Urine filtration membrane under a 4× objective, photographed by an automated digital microscope.
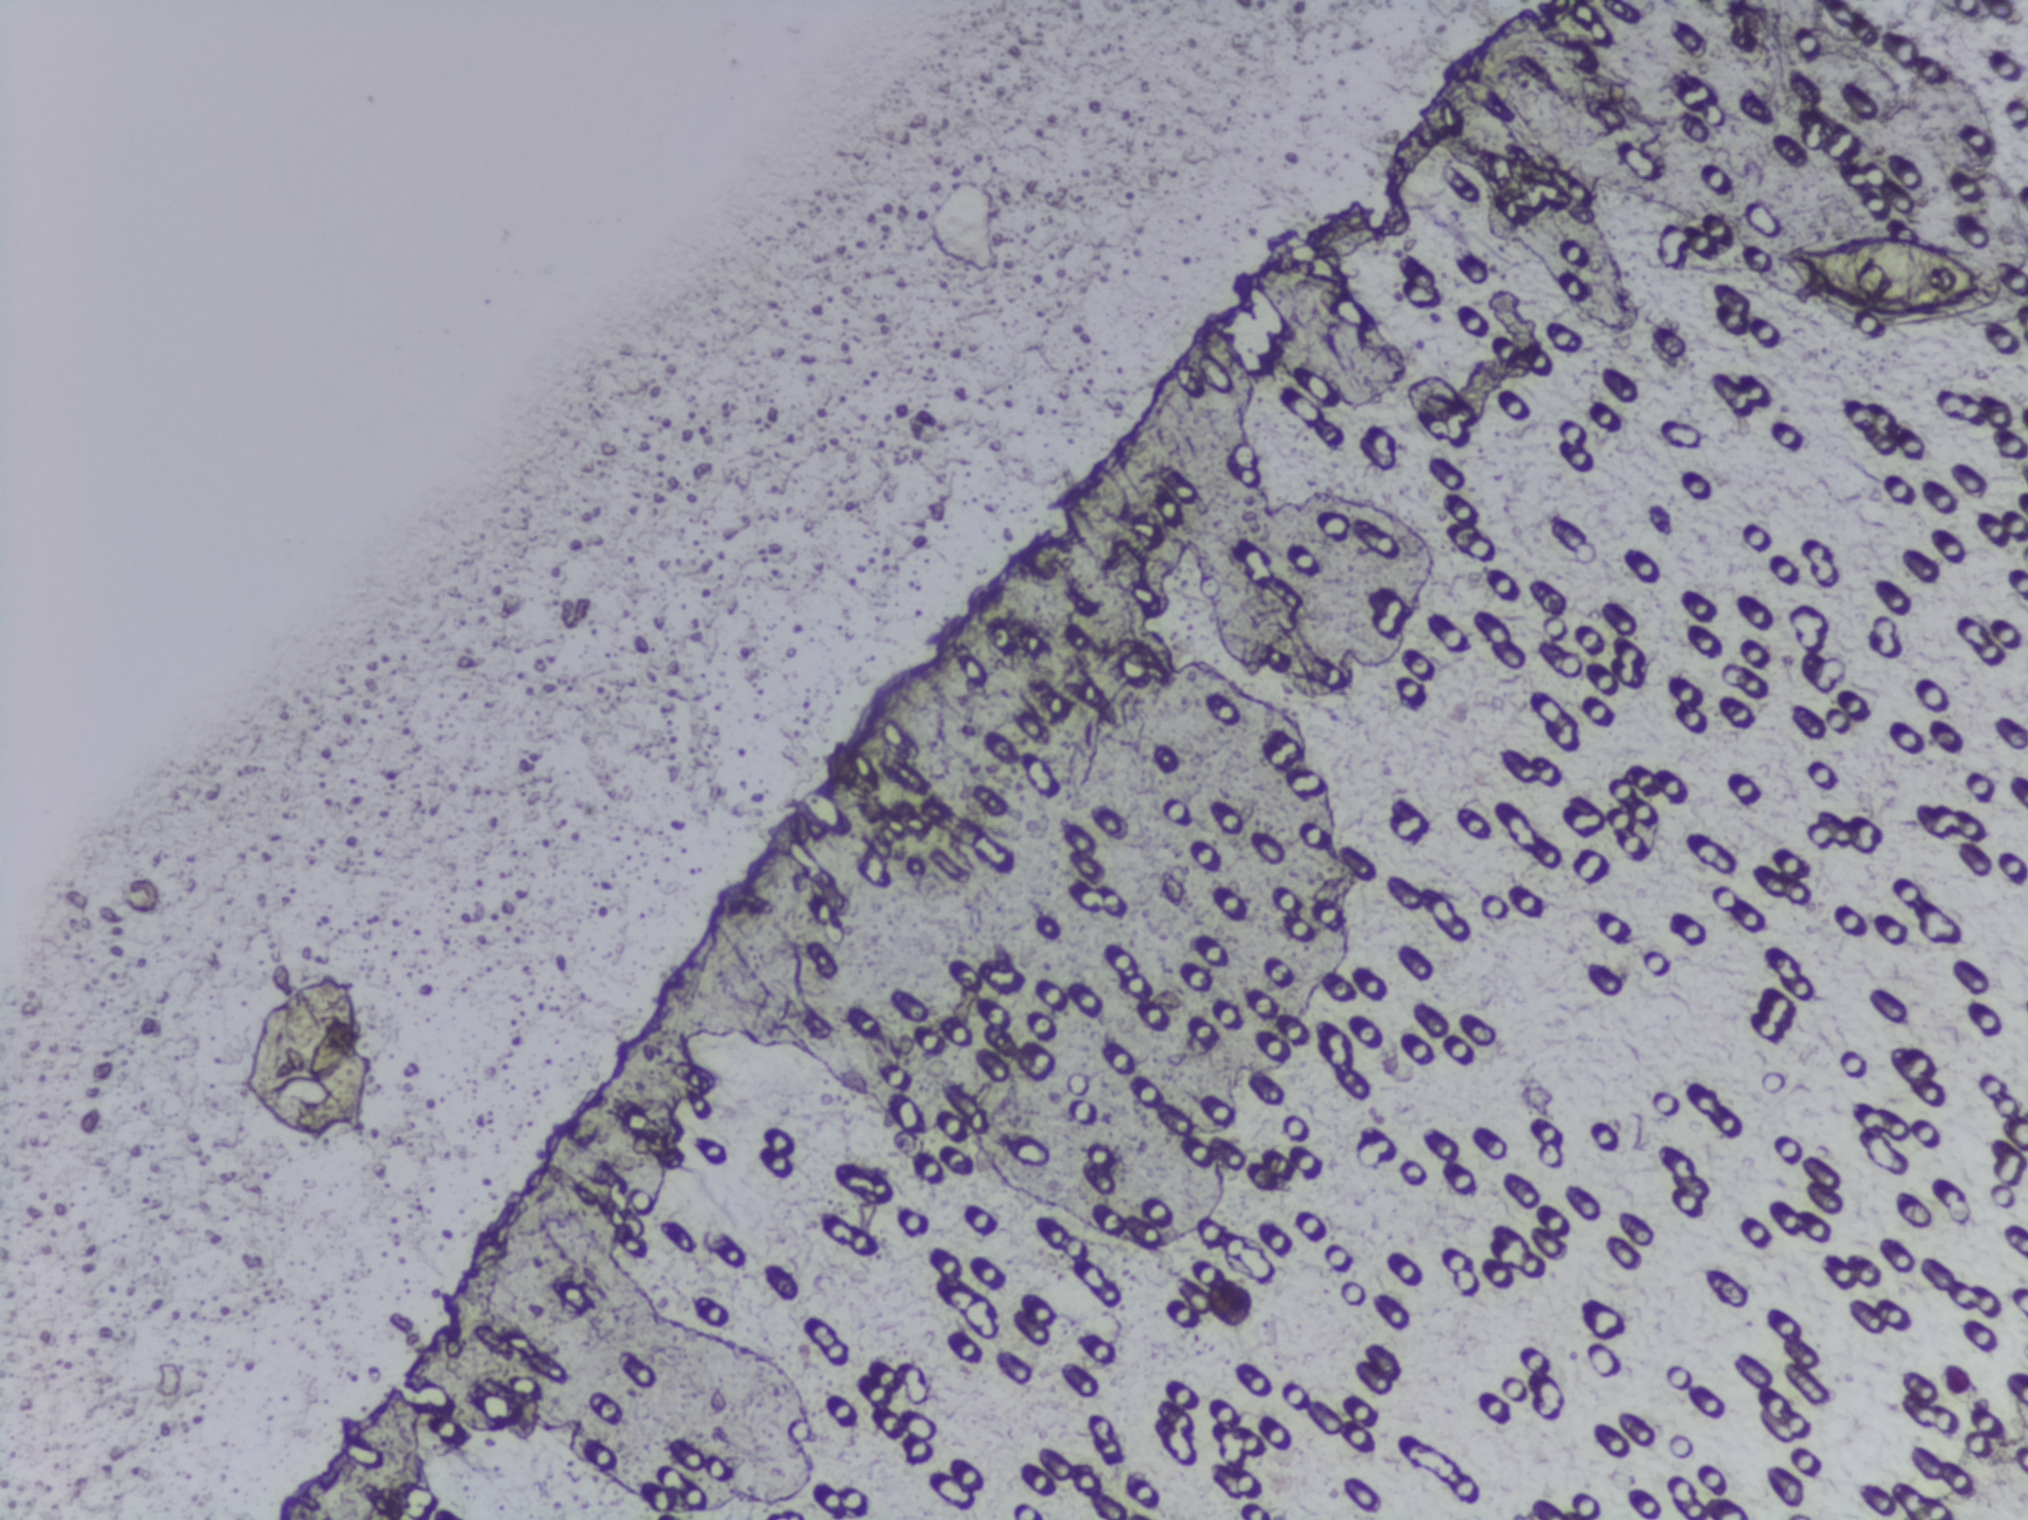
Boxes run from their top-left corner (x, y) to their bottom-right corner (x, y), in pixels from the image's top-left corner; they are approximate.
The expert annotation outlines Schistosoma eggs at (1776, 230) to (1997, 328). An outlined area can hold more than one egg.